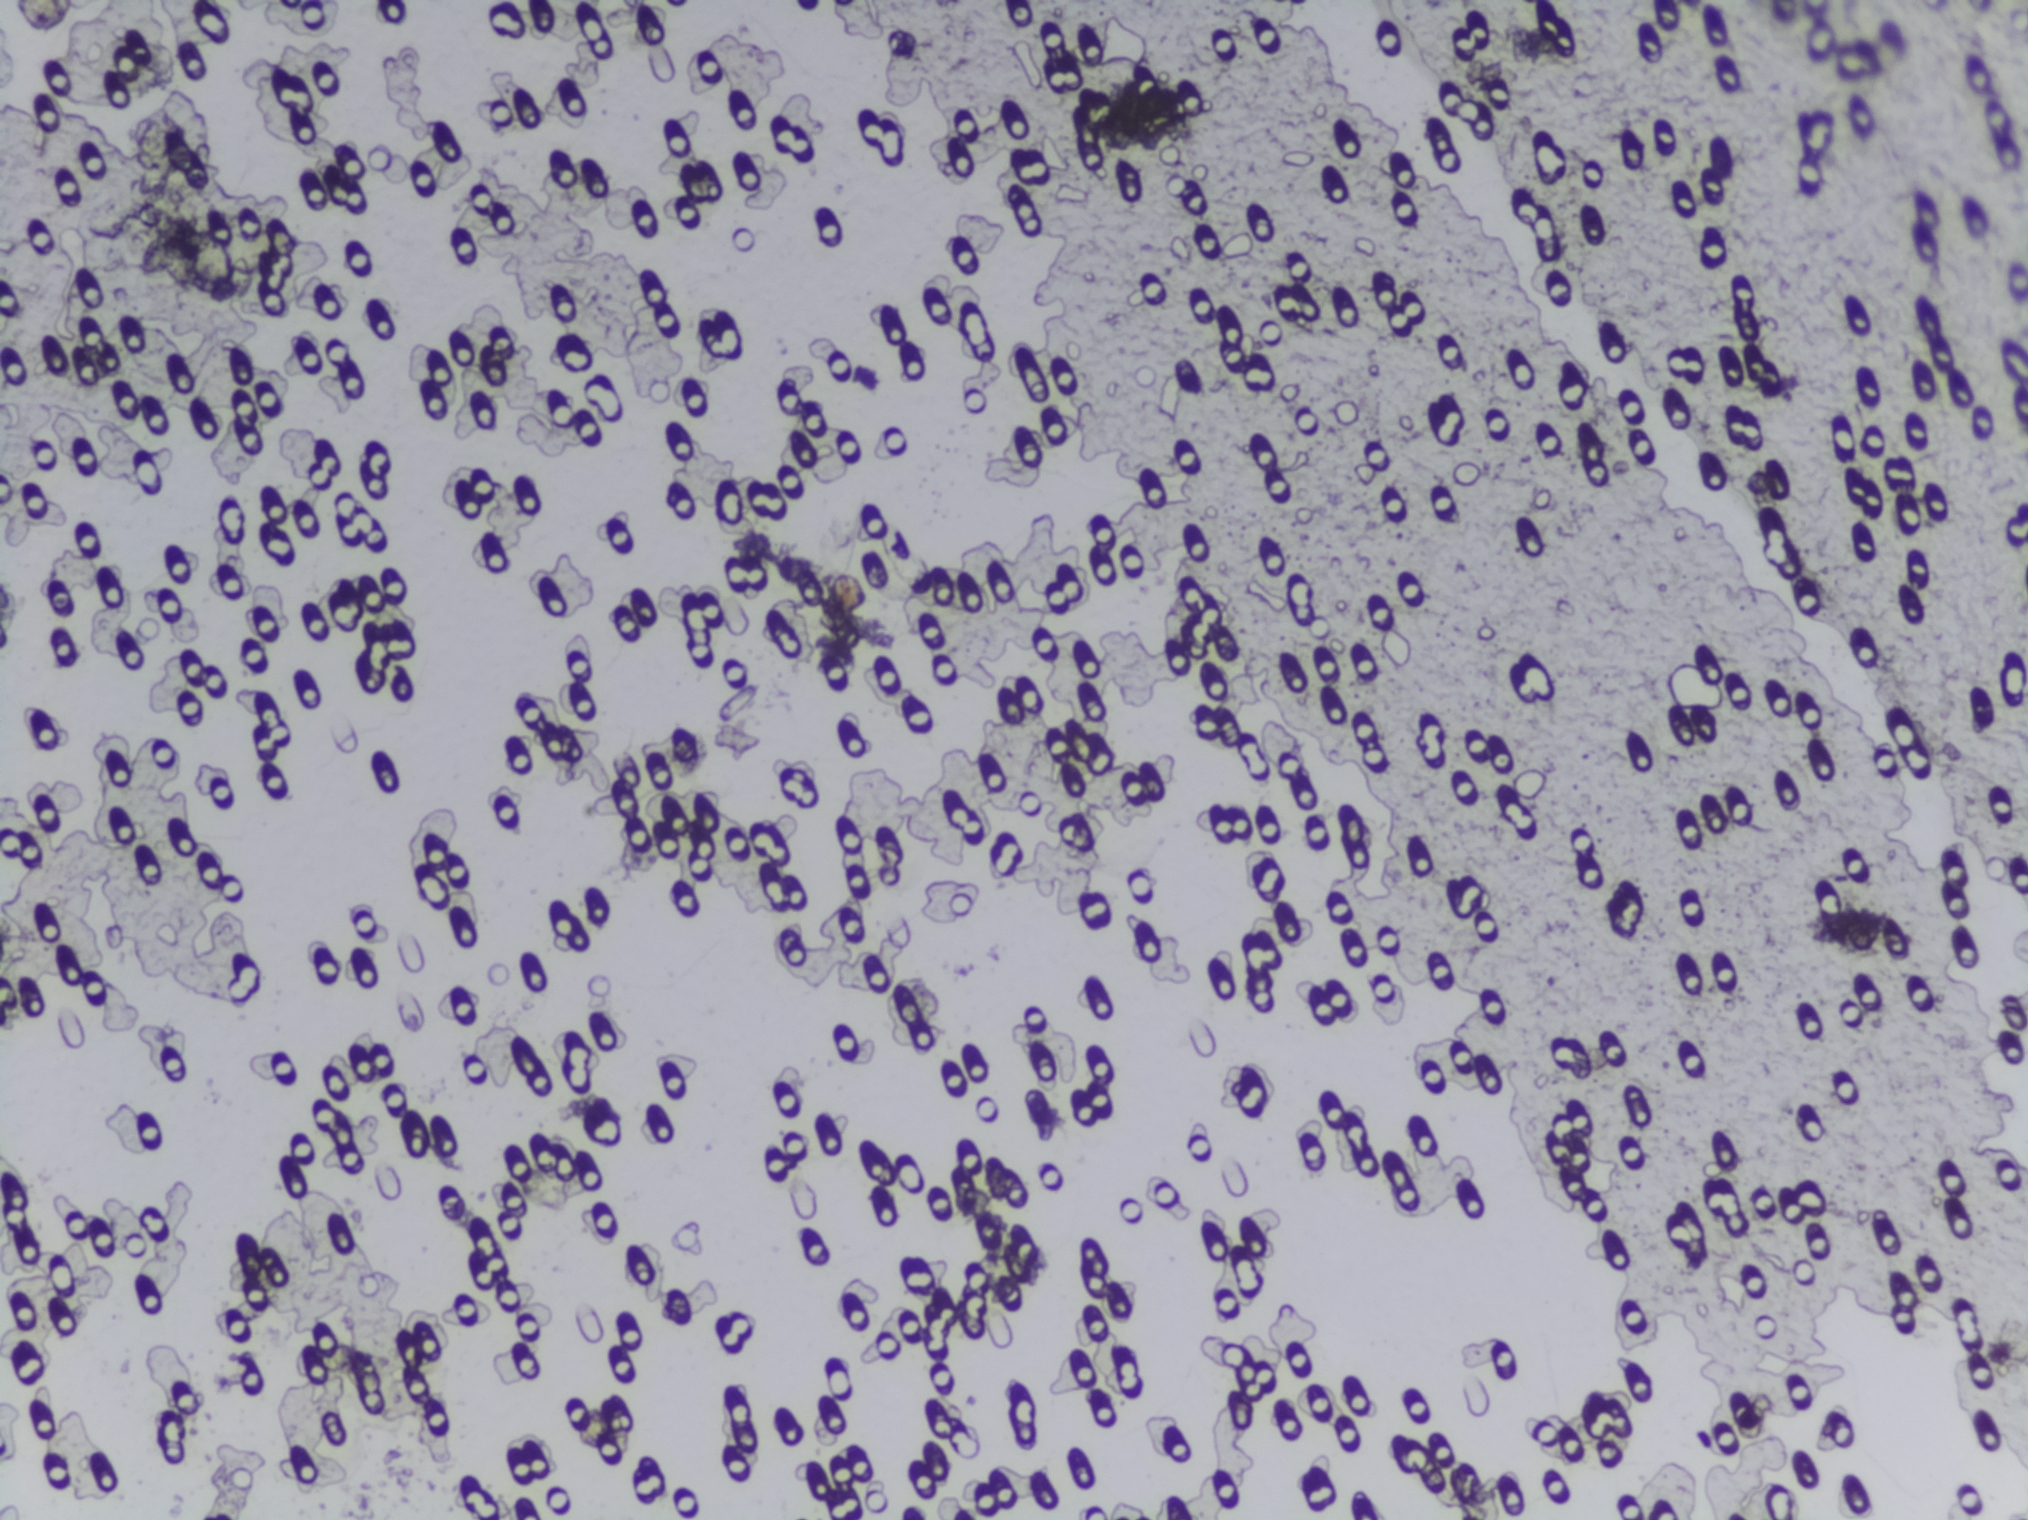
One field of view of a urine filter membrane, 4× objective, 2028 × 1520 pixels.
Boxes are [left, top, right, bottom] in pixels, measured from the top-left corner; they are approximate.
No Schistosoma egg is outlined in this image's expert annotation.